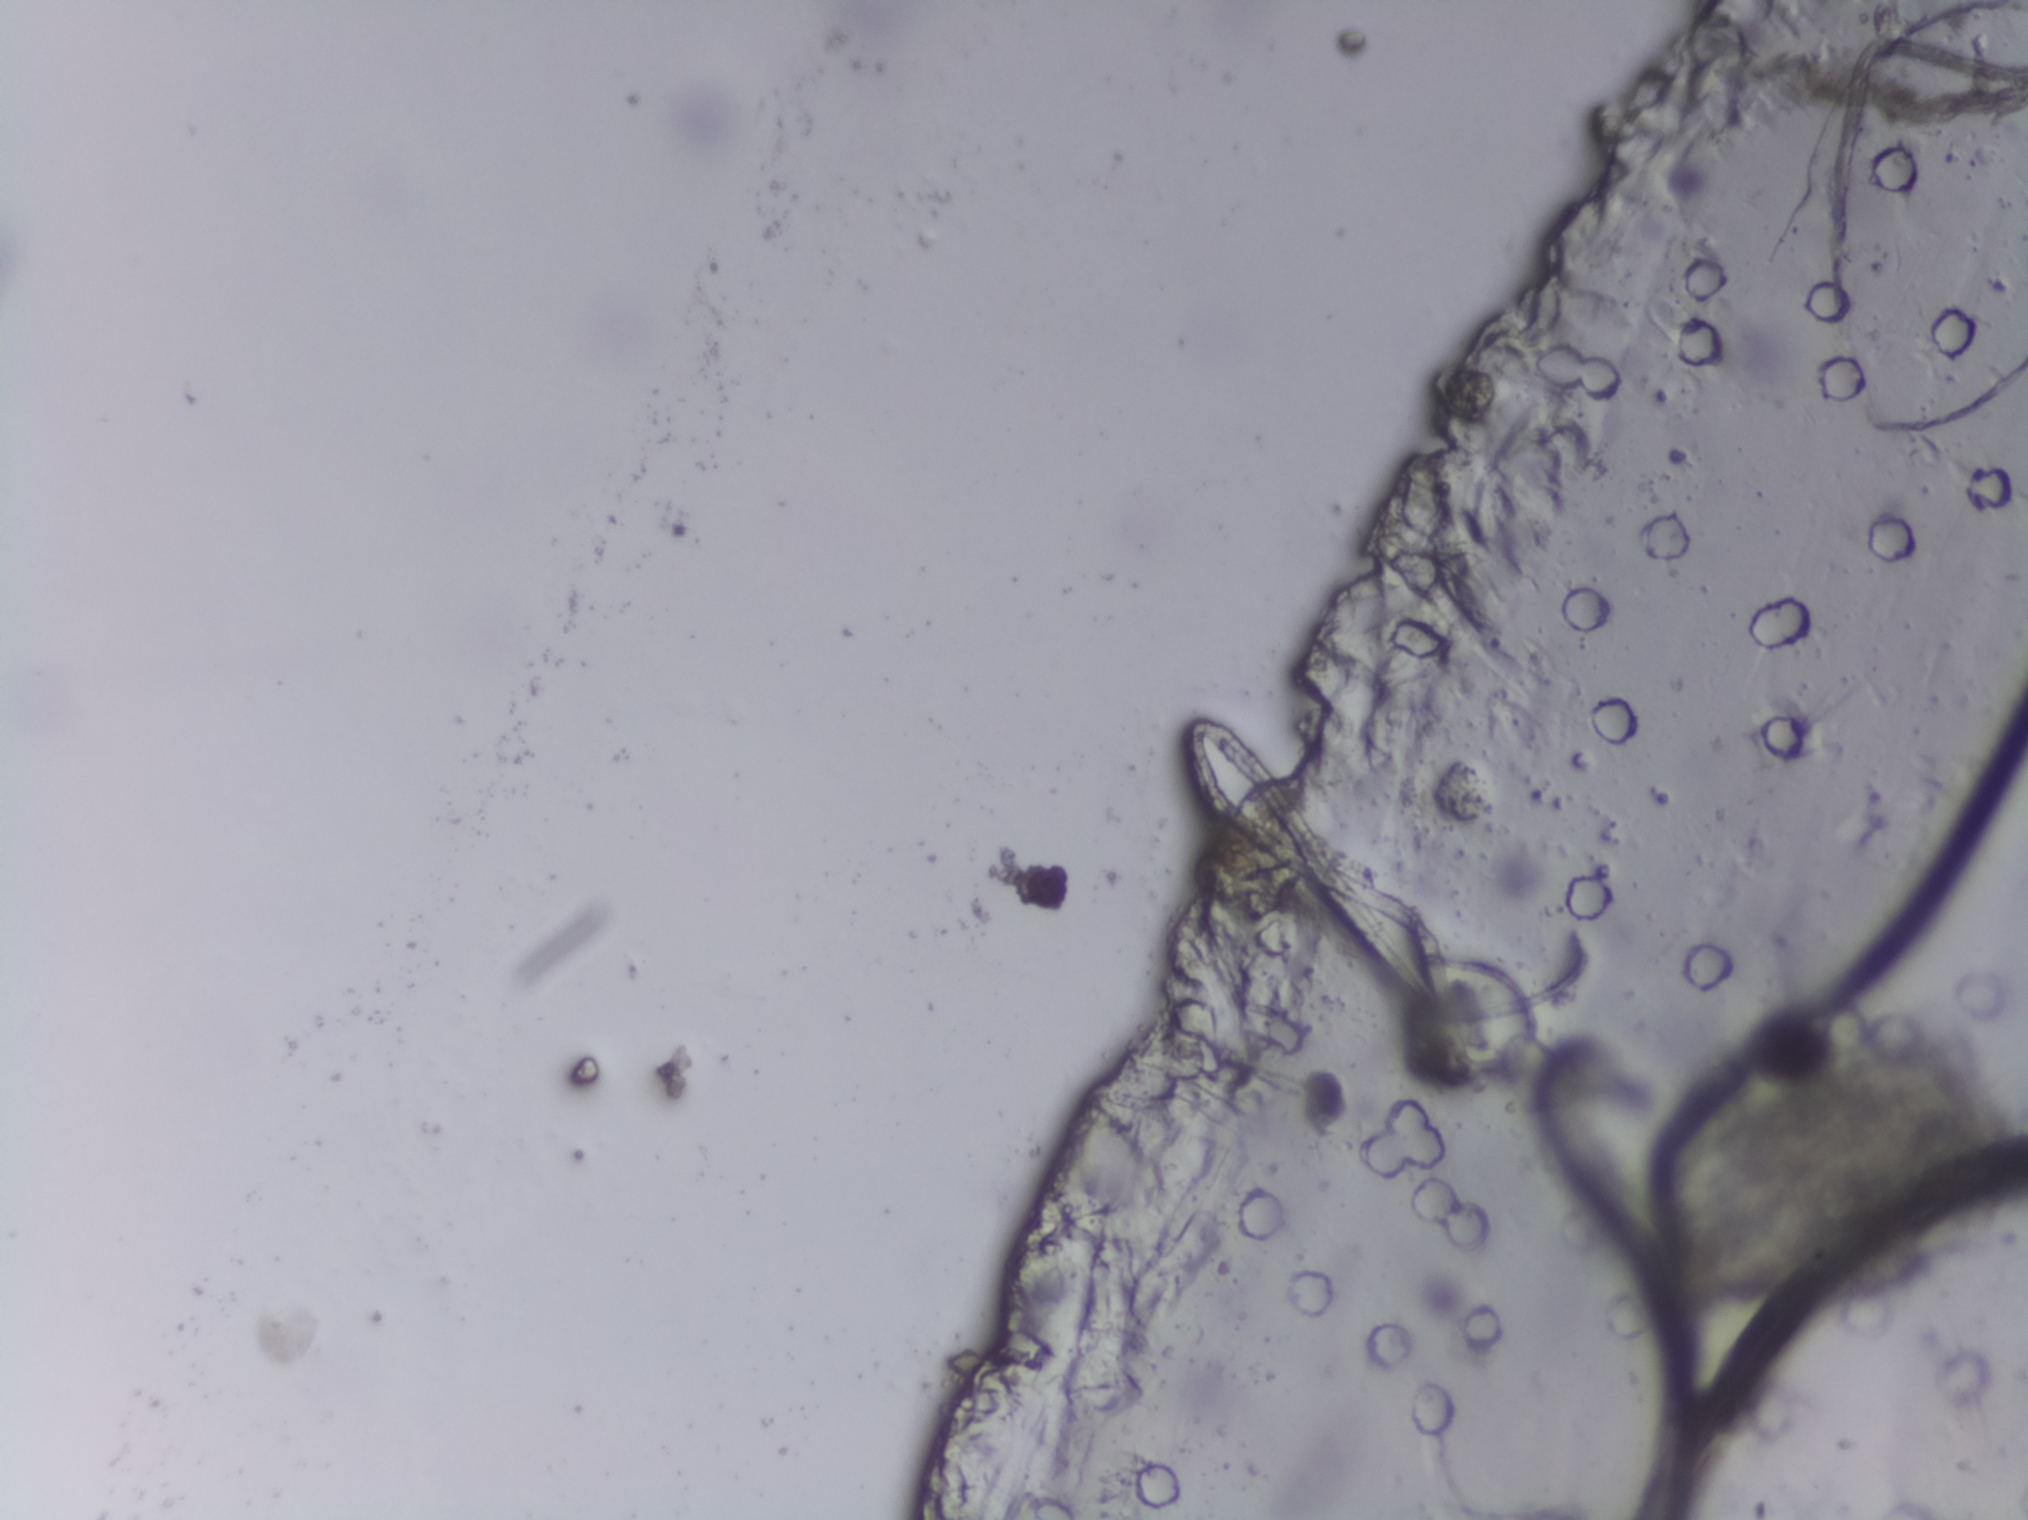
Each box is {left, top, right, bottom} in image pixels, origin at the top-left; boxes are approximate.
No area of this image was outlined as a Schistosoma egg.
Microscope photograph (4× objective) of a membrane that a urine sample was filtered through. The field of view is about 1.5 mm × 1.1 mm.